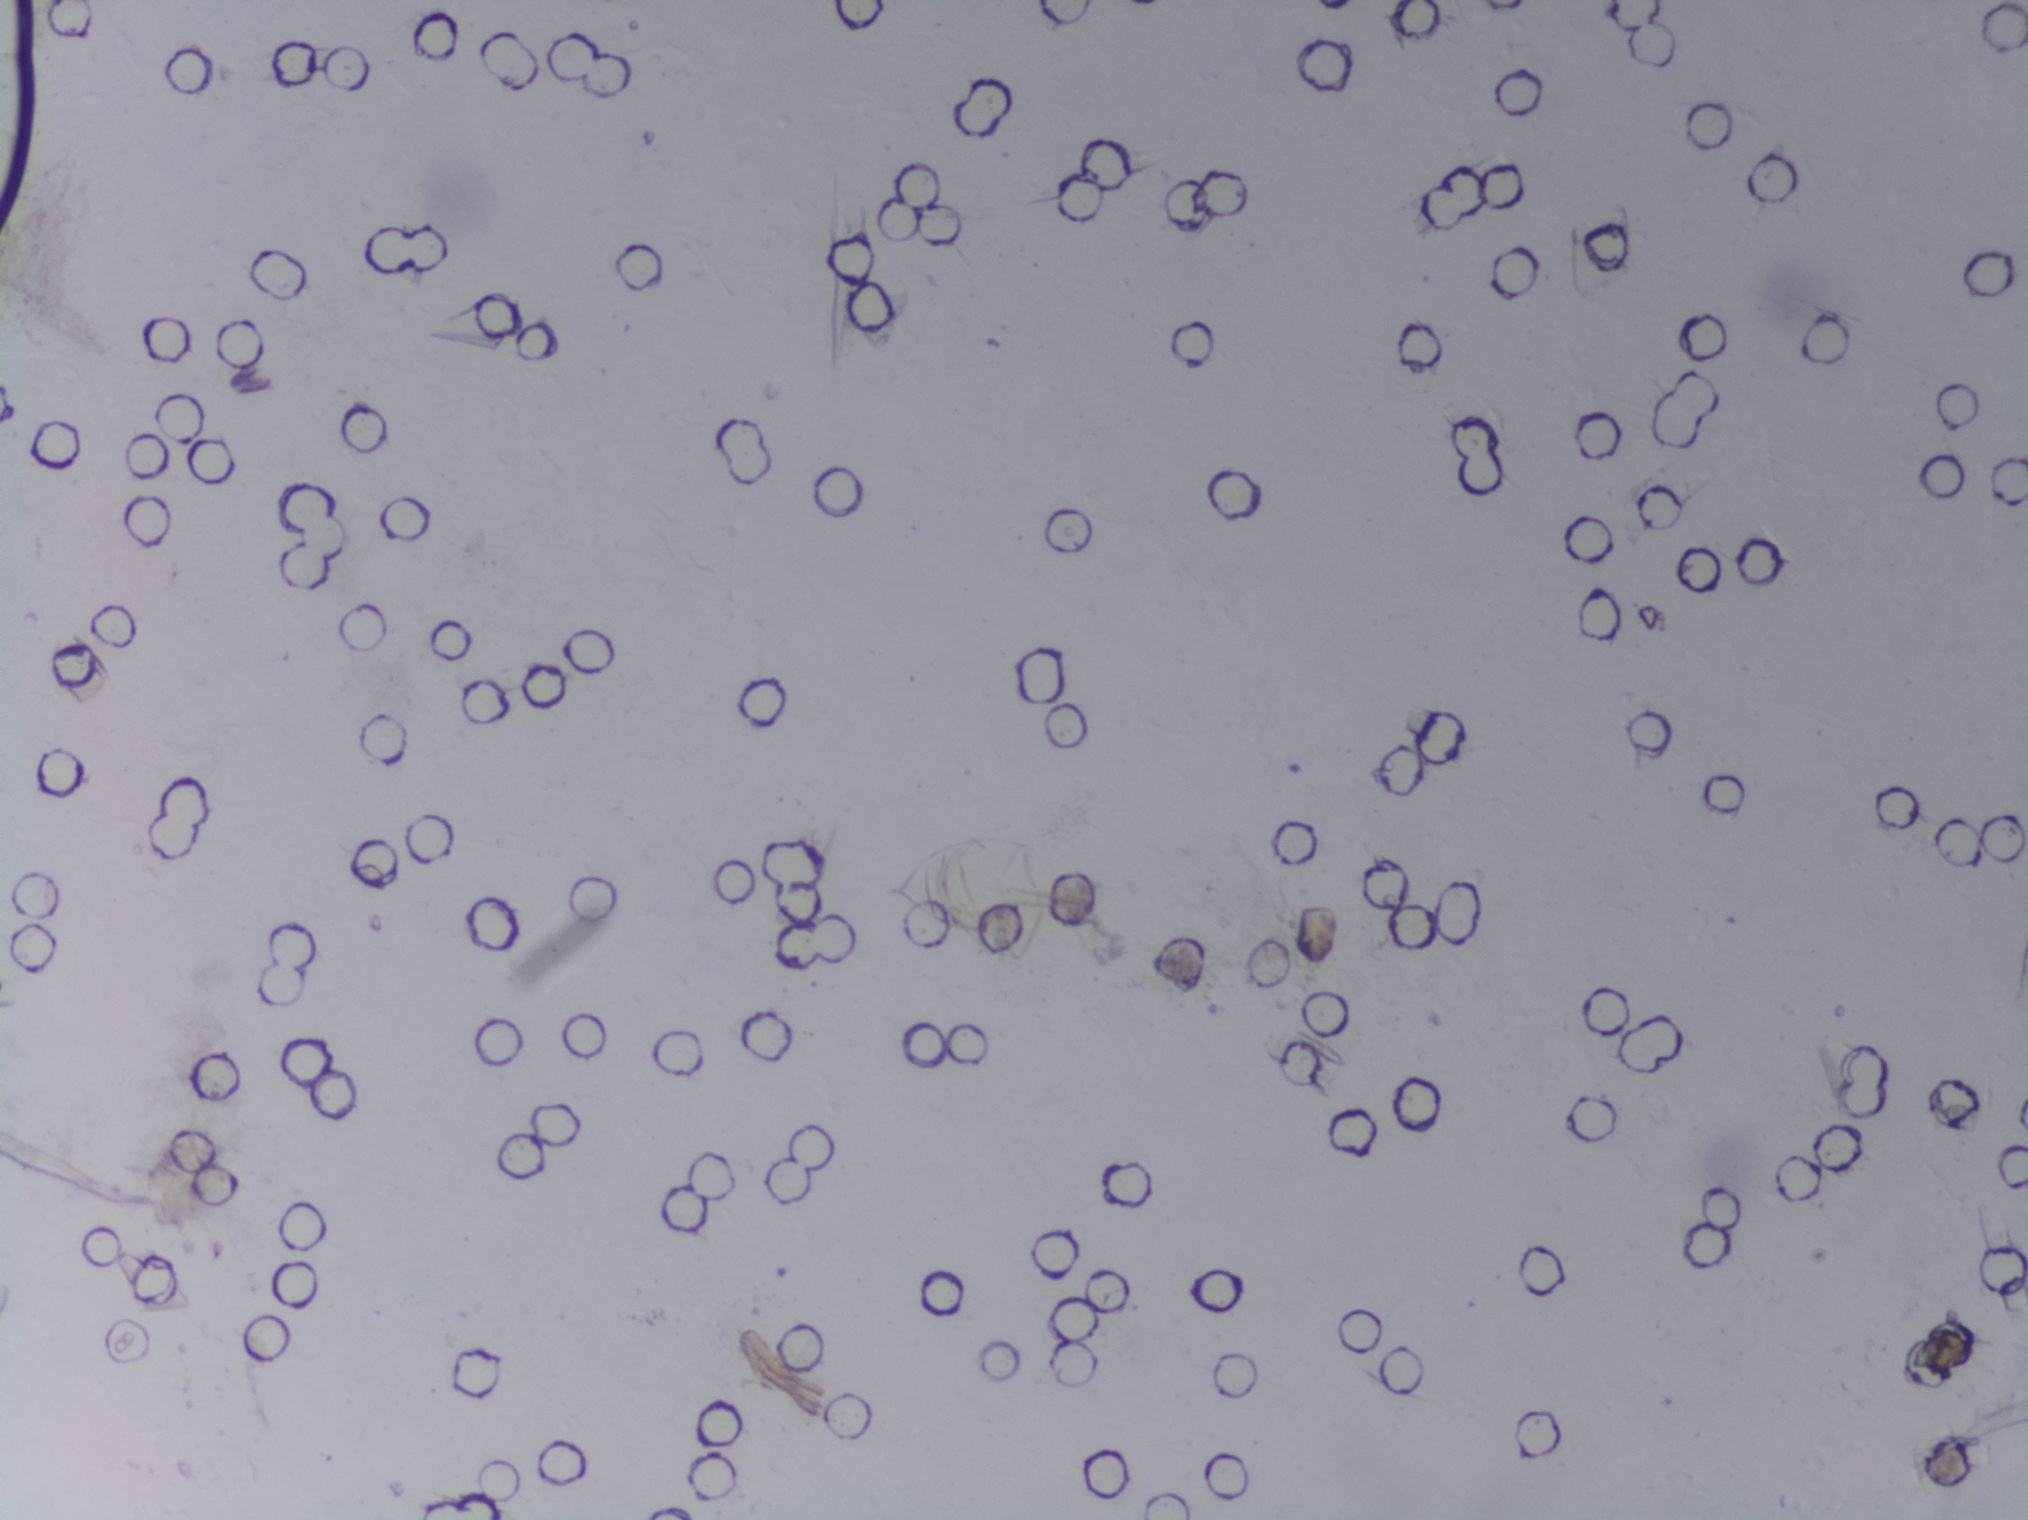
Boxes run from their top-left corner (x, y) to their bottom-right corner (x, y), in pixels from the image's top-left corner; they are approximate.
Outlined Schistosoma egg areas:
1. (870, 833) to (1071, 947)
About 0.6% of the image's pixels are marked (the marked pixels themselves, not the box around them). Eggs that touch can end up inside the same outlined area. A marked egg may occasionally be S. mansoni rather than S. haematobium.
Photomicrograph of a urine filtration membrane, 4× objective.